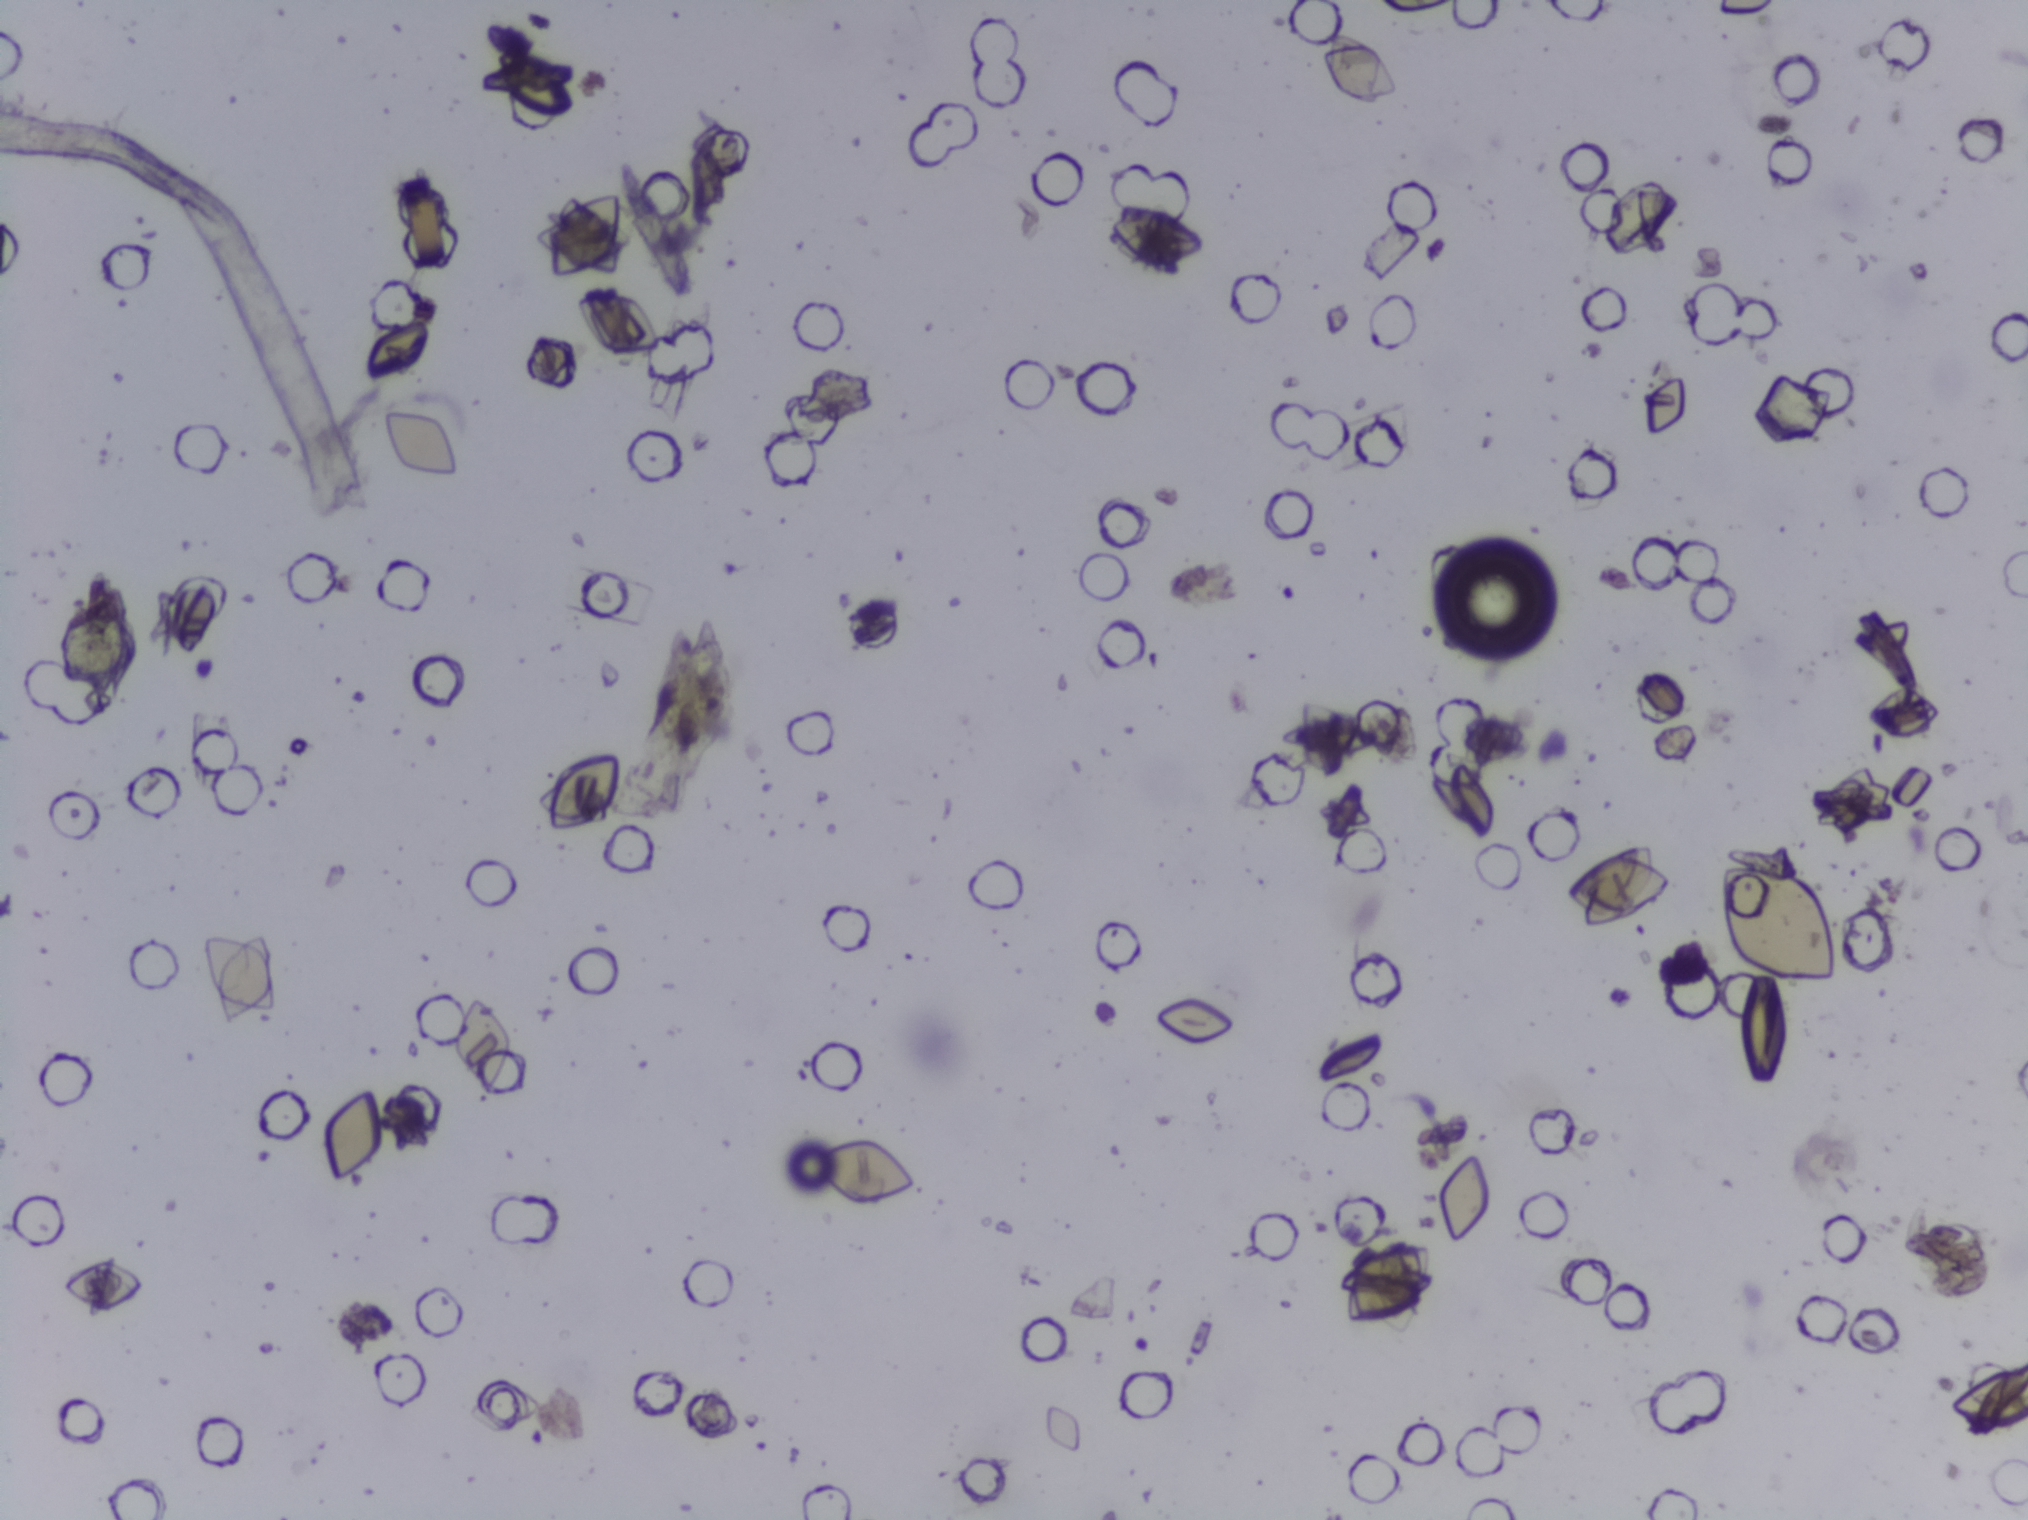
One field of view of a urine filter membrane, 4× objective, 2028 × 1520 pixels. The field of view is about 1.5 mm × 1.1 mm.
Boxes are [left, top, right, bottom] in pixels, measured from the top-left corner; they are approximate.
Schistosoma eggs: none outlined.